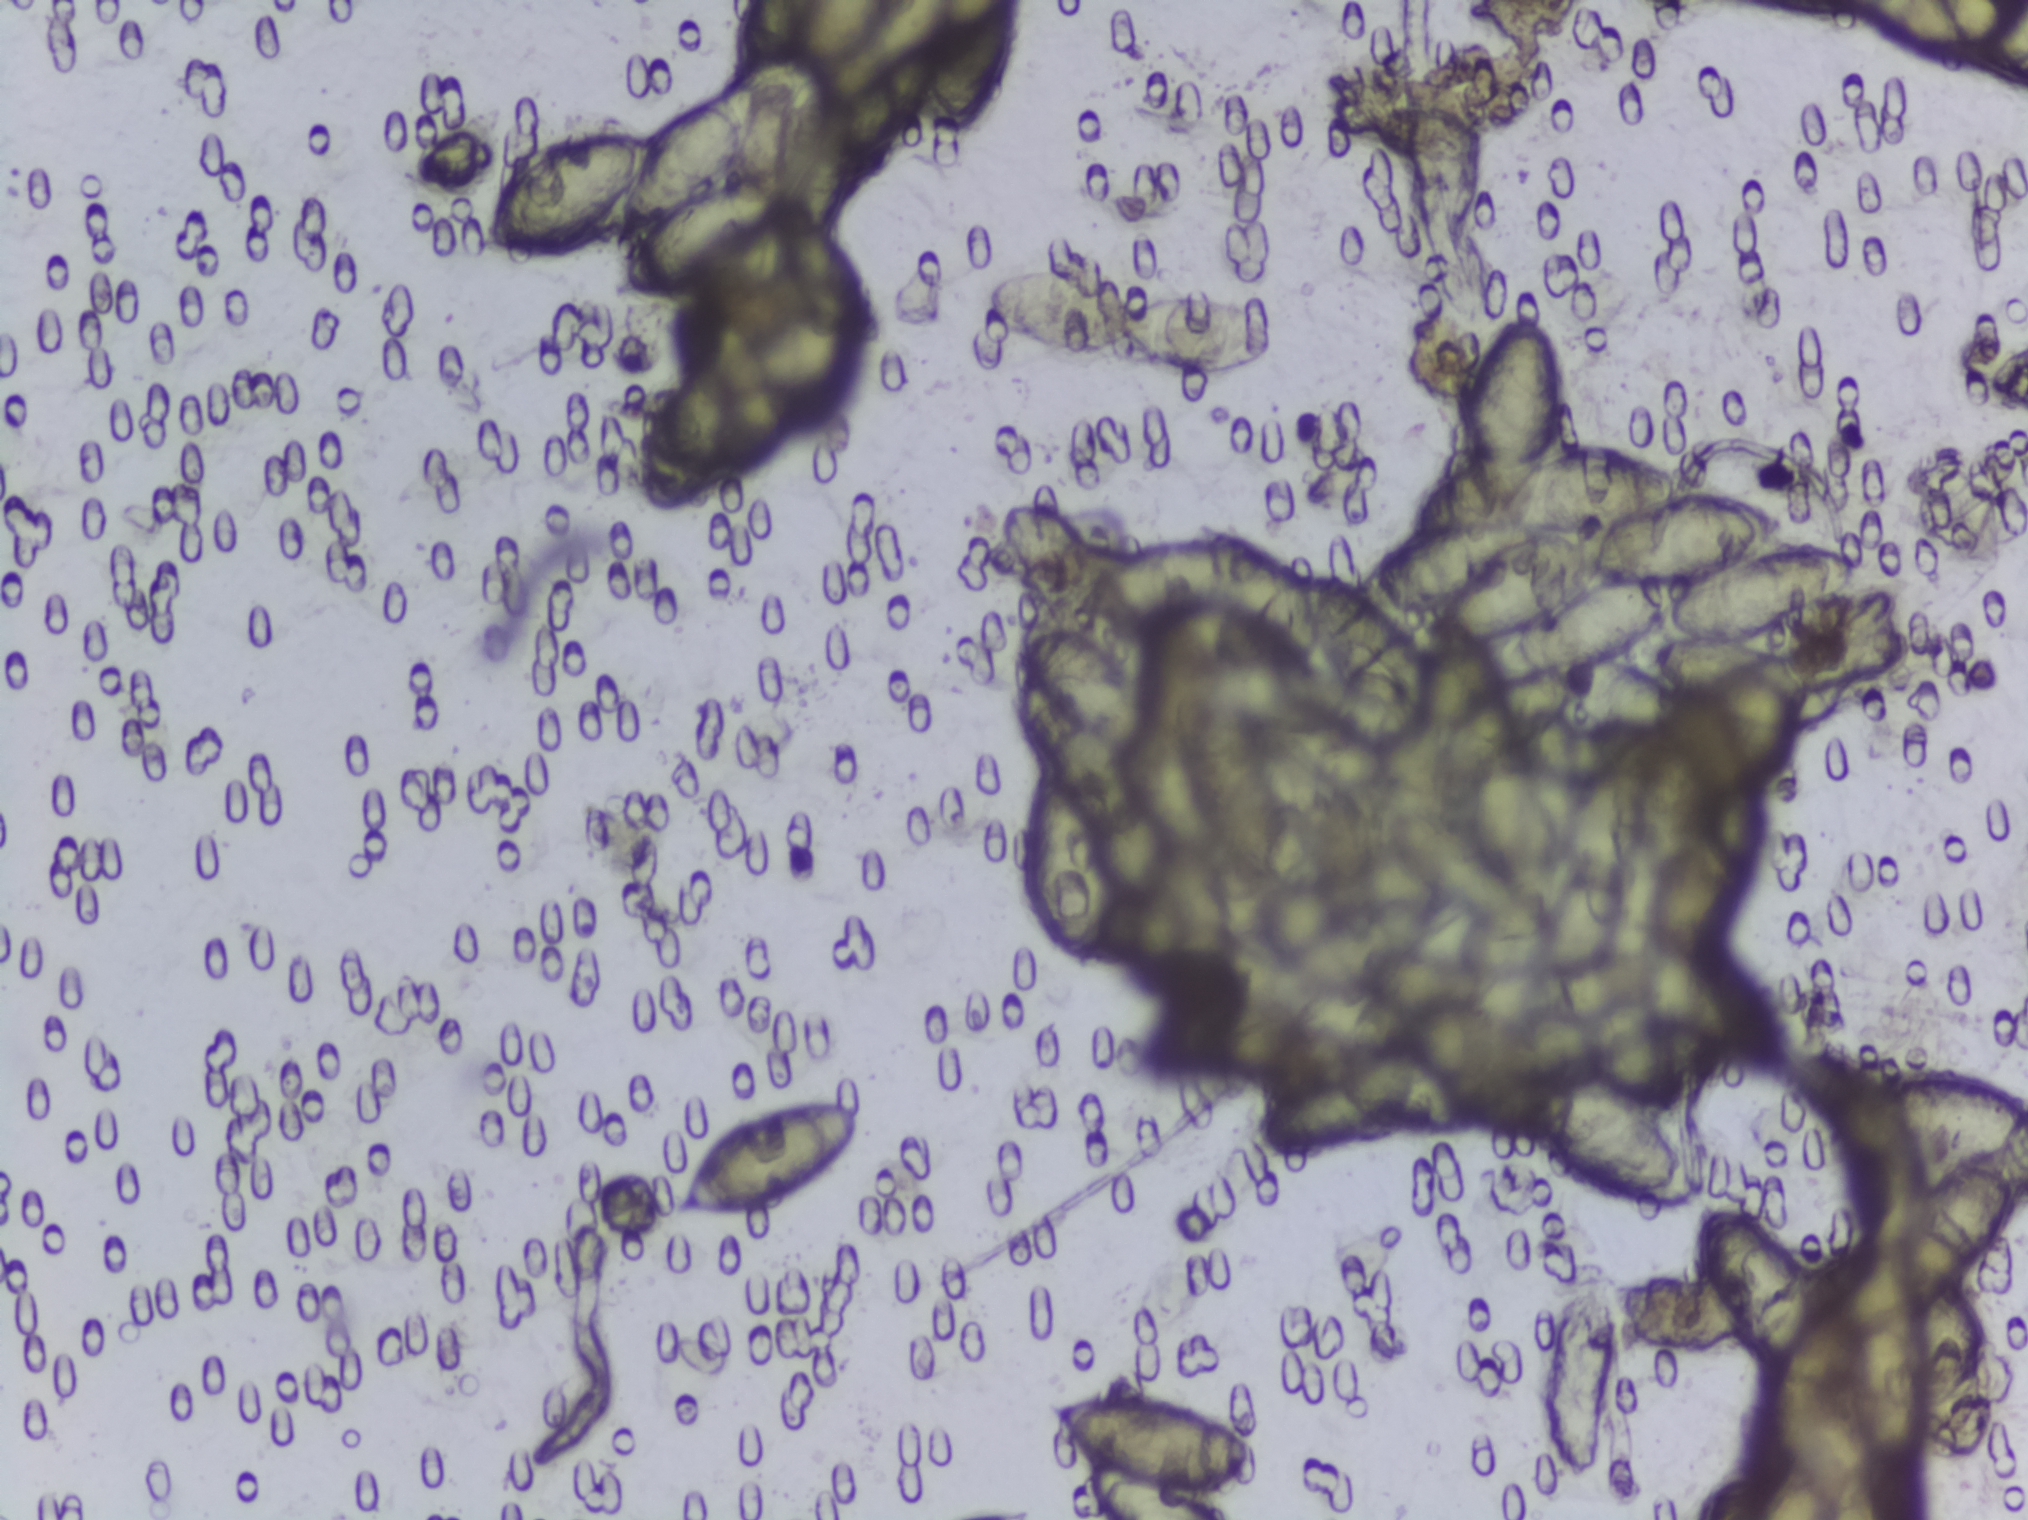
Photograph from an automated digital microscope: urine filter membrane, 4× objective. The field of view is about 1.5 mm × 1.1 mm.
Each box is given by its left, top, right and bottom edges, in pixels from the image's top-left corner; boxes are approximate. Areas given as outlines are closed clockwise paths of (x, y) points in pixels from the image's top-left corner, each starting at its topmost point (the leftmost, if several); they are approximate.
Schistosoma egg areas, outlined: outline (740, 0), (1011, 0), (1011, 10), (993, 76), (963, 123), (950, 112), (935, 69), (924, 103), (899, 126), (891, 144), (859, 169), (845, 170), (831, 230), (852, 268), (855, 320), (832, 370), (779, 410), (782, 434), (775, 442), (751, 446), (723, 428), (695, 499), (680, 512), (665, 512), (650, 508), (644, 497), (643, 420), (656, 398), (690, 369), (692, 326), (715, 317), (721, 298), (706, 281), (673, 297), (636, 296), (623, 286), (624, 258), (645, 230), (617, 248), (622, 207), (586, 237), (539, 255), (492, 253), (486, 220), (520, 158), (569, 141), (621, 132), (651, 135), (720, 97), (736, 66), (733, 31) (a cluster of eggs; reaching the top edge of the frame); box (left=676, top=1101, right=859, bottom=1212); box (left=985, top=266, right=1274, bottom=380); outline (1516, 312), (1537, 317), (1551, 338), (1557, 365), (1552, 450), (1608, 445), (1654, 456), (1677, 468), (1683, 495), (1733, 498), (1775, 511), (1777, 524), (1761, 551), (1835, 545), (1855, 556), (1855, 575), (1839, 592), (1764, 639), (1786, 641), (1814, 626), (1862, 618), (1901, 618), (1912, 634), (1912, 648), (1900, 660), (1843, 683), (1843, 704), (1827, 722), (1781, 728), (1767, 752), (1745, 763), (1732, 758), (1719, 715), (1683, 694), (1680, 713), (1655, 731), (1606, 729), (1557, 707), (1608, 760), (1621, 743), (1641, 743), (1654, 769), (1667, 754), (1681, 752), (1698, 776), (1702, 802), (1738, 790), (1755, 797), (1757, 834), (1741, 899), (1727, 921), (1702, 940), (1729, 980), (1735, 1030), (1706, 1041), (1662, 1024), (1675, 1073), (1665, 1093), (1643, 1100), (1690, 1163), (1692, 1192), (1679, 1207), (1613, 1201), (1557, 1170), (1537, 1131), (1499, 1131), (1461, 1117), (1448, 1134), (1420, 1134), (1387, 1121), (1354, 1143), (1313, 1156), (1257, 1152), (1247, 1141), (1246, 1120), (1266, 1105), (1258, 1061), (1271, 1053), (1271, 1035), (1284, 1019), (1240, 994), (1221, 952), (1192, 955), (1180, 945), (1163, 888), (1155, 916), (1133, 941), (1107, 943), (1090, 970), (1076, 973), (1042, 932), (1021, 875), (1020, 826), (1031, 783), (1041, 773), (1028, 756), (1010, 703), (1015, 673), (1026, 665), (1027, 635), (1040, 626), (1076, 627), (1114, 651), (1132, 677), (1147, 620), (1073, 619), (1075, 600), (1113, 559), (1196, 538), (1204, 523), (1237, 525), (1304, 573), (1349, 574), (1370, 589), (1372, 559), (1409, 532), (1431, 478), (1446, 454), (1462, 446), (1458, 402), (1478, 346) (a cluster of eggs); box (left=1047, top=1395, right=1250, bottom=1519) (reaching the bottom edge of the frame); outline (1812, 1047), (1849, 1053), (1885, 1082), (1891, 1071), (1906, 1066), (1942, 1066), (1988, 1074), (2027, 1094), (2027, 1192), (1955, 1287), (1987, 1346), (1989, 1445), (1972, 1461), (1956, 1462), (1919, 1424), (1901, 1453), (1877, 1456), (1877, 1519), (1697, 1519), (1698, 1506), (1725, 1471), (1741, 1467), (1731, 1410), (1738, 1403), (1760, 1407), (1756, 1366), (1762, 1354), (1731, 1322), (1700, 1268), (1693, 1209), (1703, 1203), (1739, 1205), (1781, 1234), (1804, 1268), (1808, 1309), (1822, 1286), (1849, 1278), (1844, 1266), (1838, 1269), (1860, 1242), (1856, 1185), (1863, 1150), (1828, 1126), (1800, 1091), (1798, 1052) (a cluster of eggs; reaching the right and bottom edges of the frame); box (left=1851, top=0, right=2027, bottom=76) (reaching the top and right edges of the frame). A single outlined area may contain several eggs.